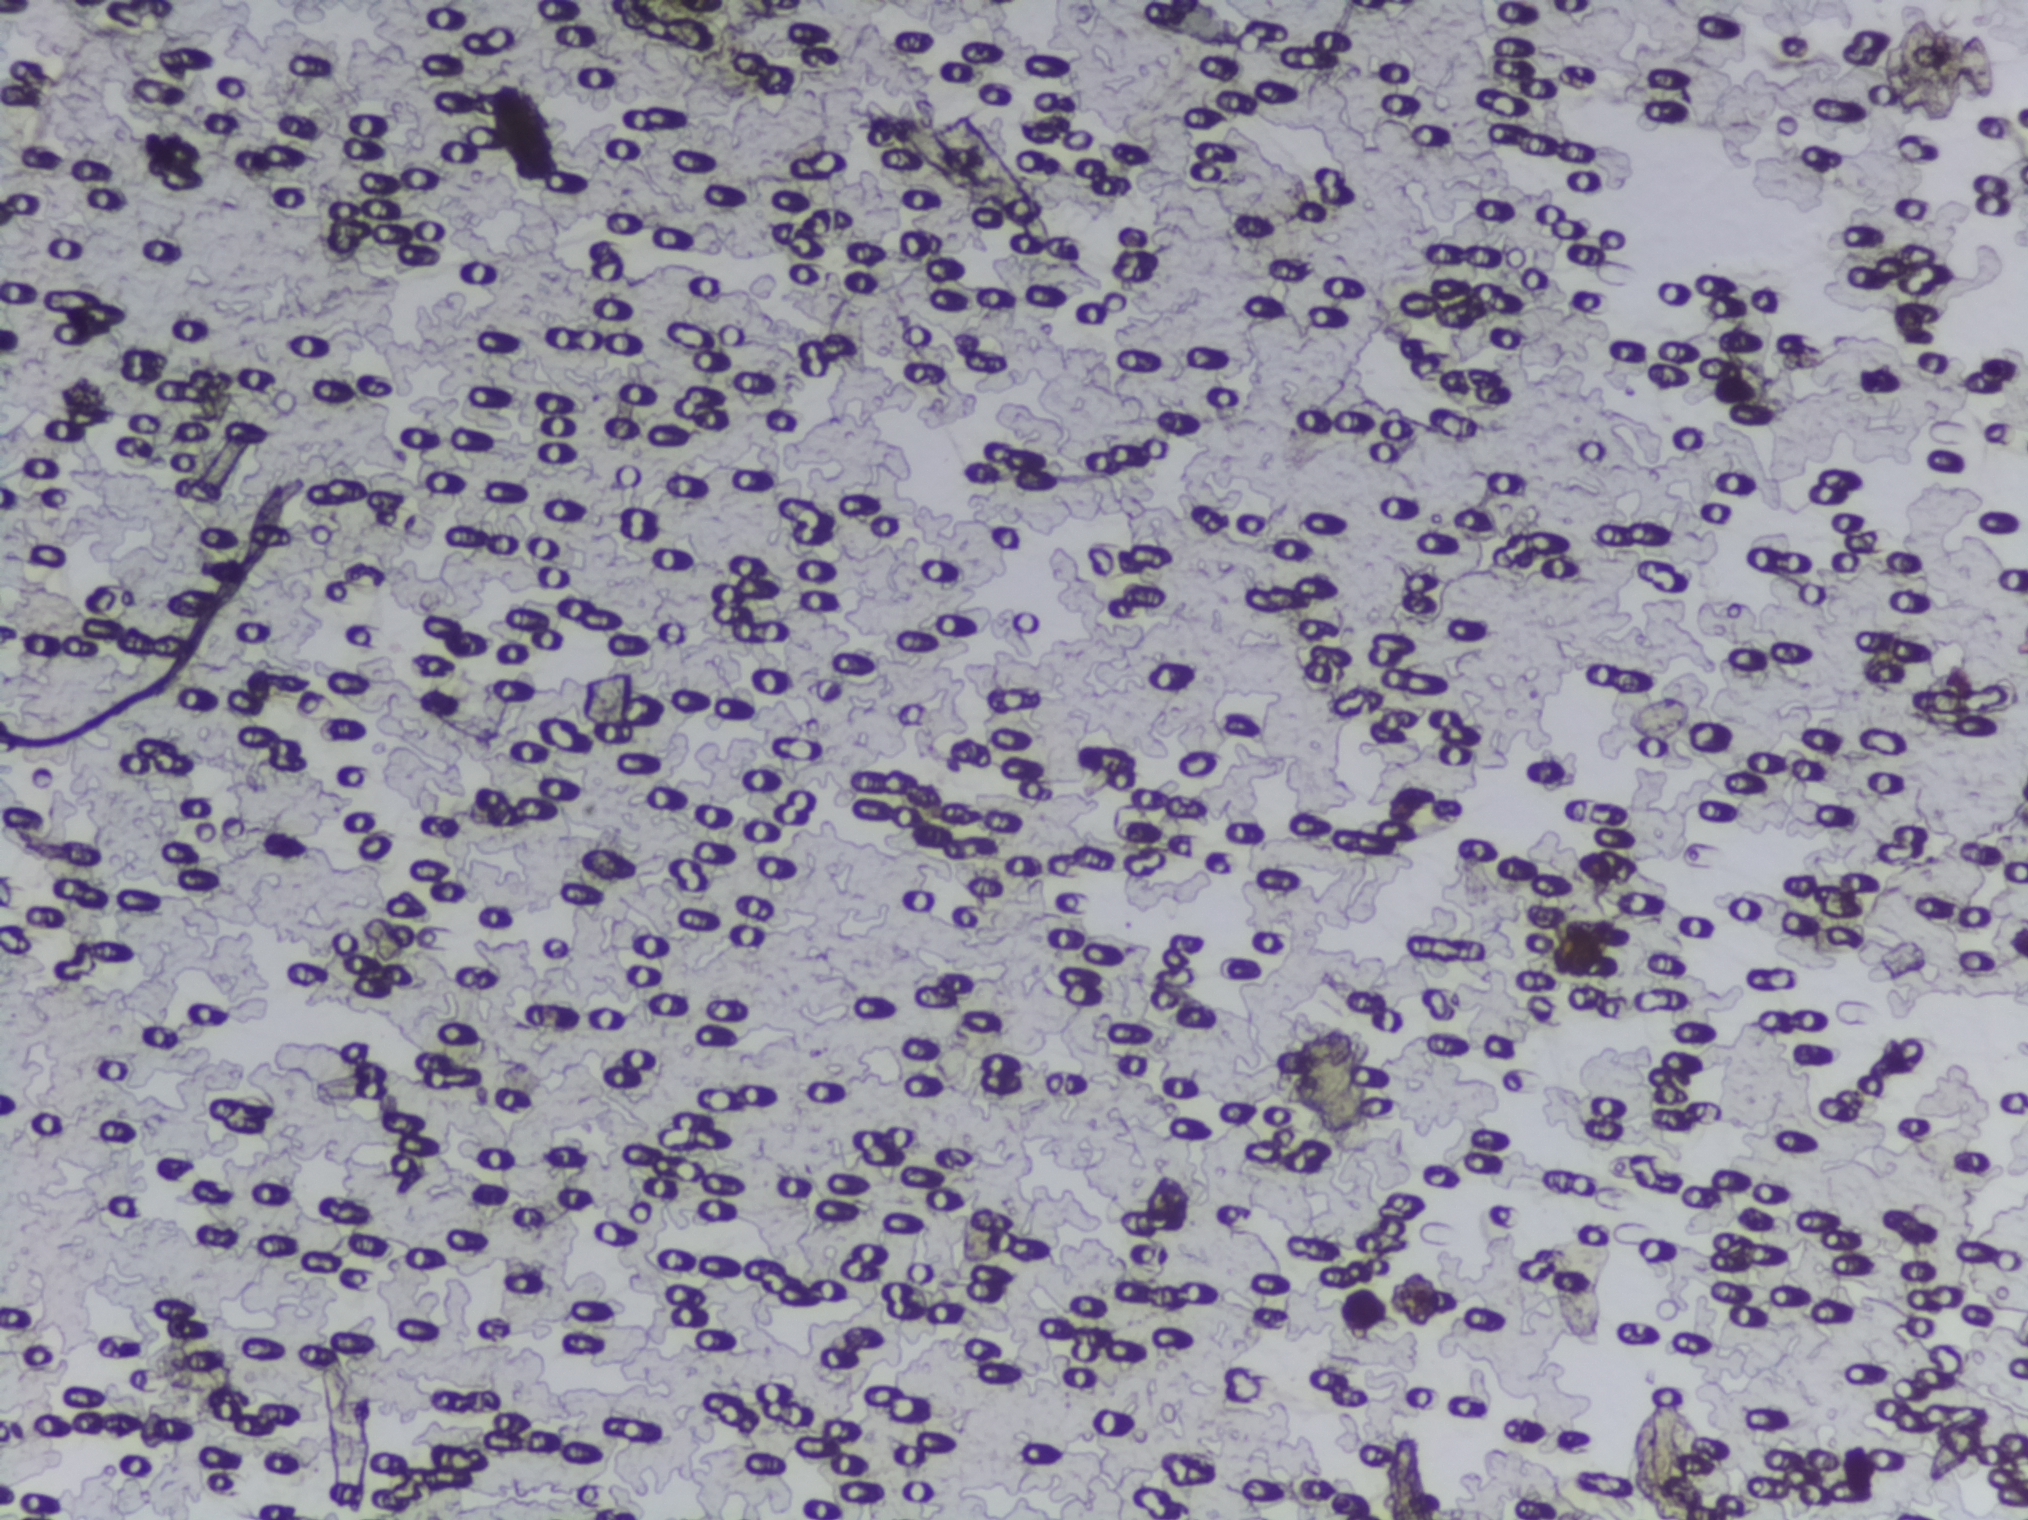
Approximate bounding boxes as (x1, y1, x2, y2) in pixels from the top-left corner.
Schistosoma eggs are outlined in the expert annotation at (1625, 1381, 1726, 1519) (reaching the bottom edge of the frame). About 0.4% of the image's pixels are marked (the marked pixels themselves, not the box around them). An outlined area can hold more than one egg.
Photograph from an automated digital microscope: urine filter membrane, 4× objective.